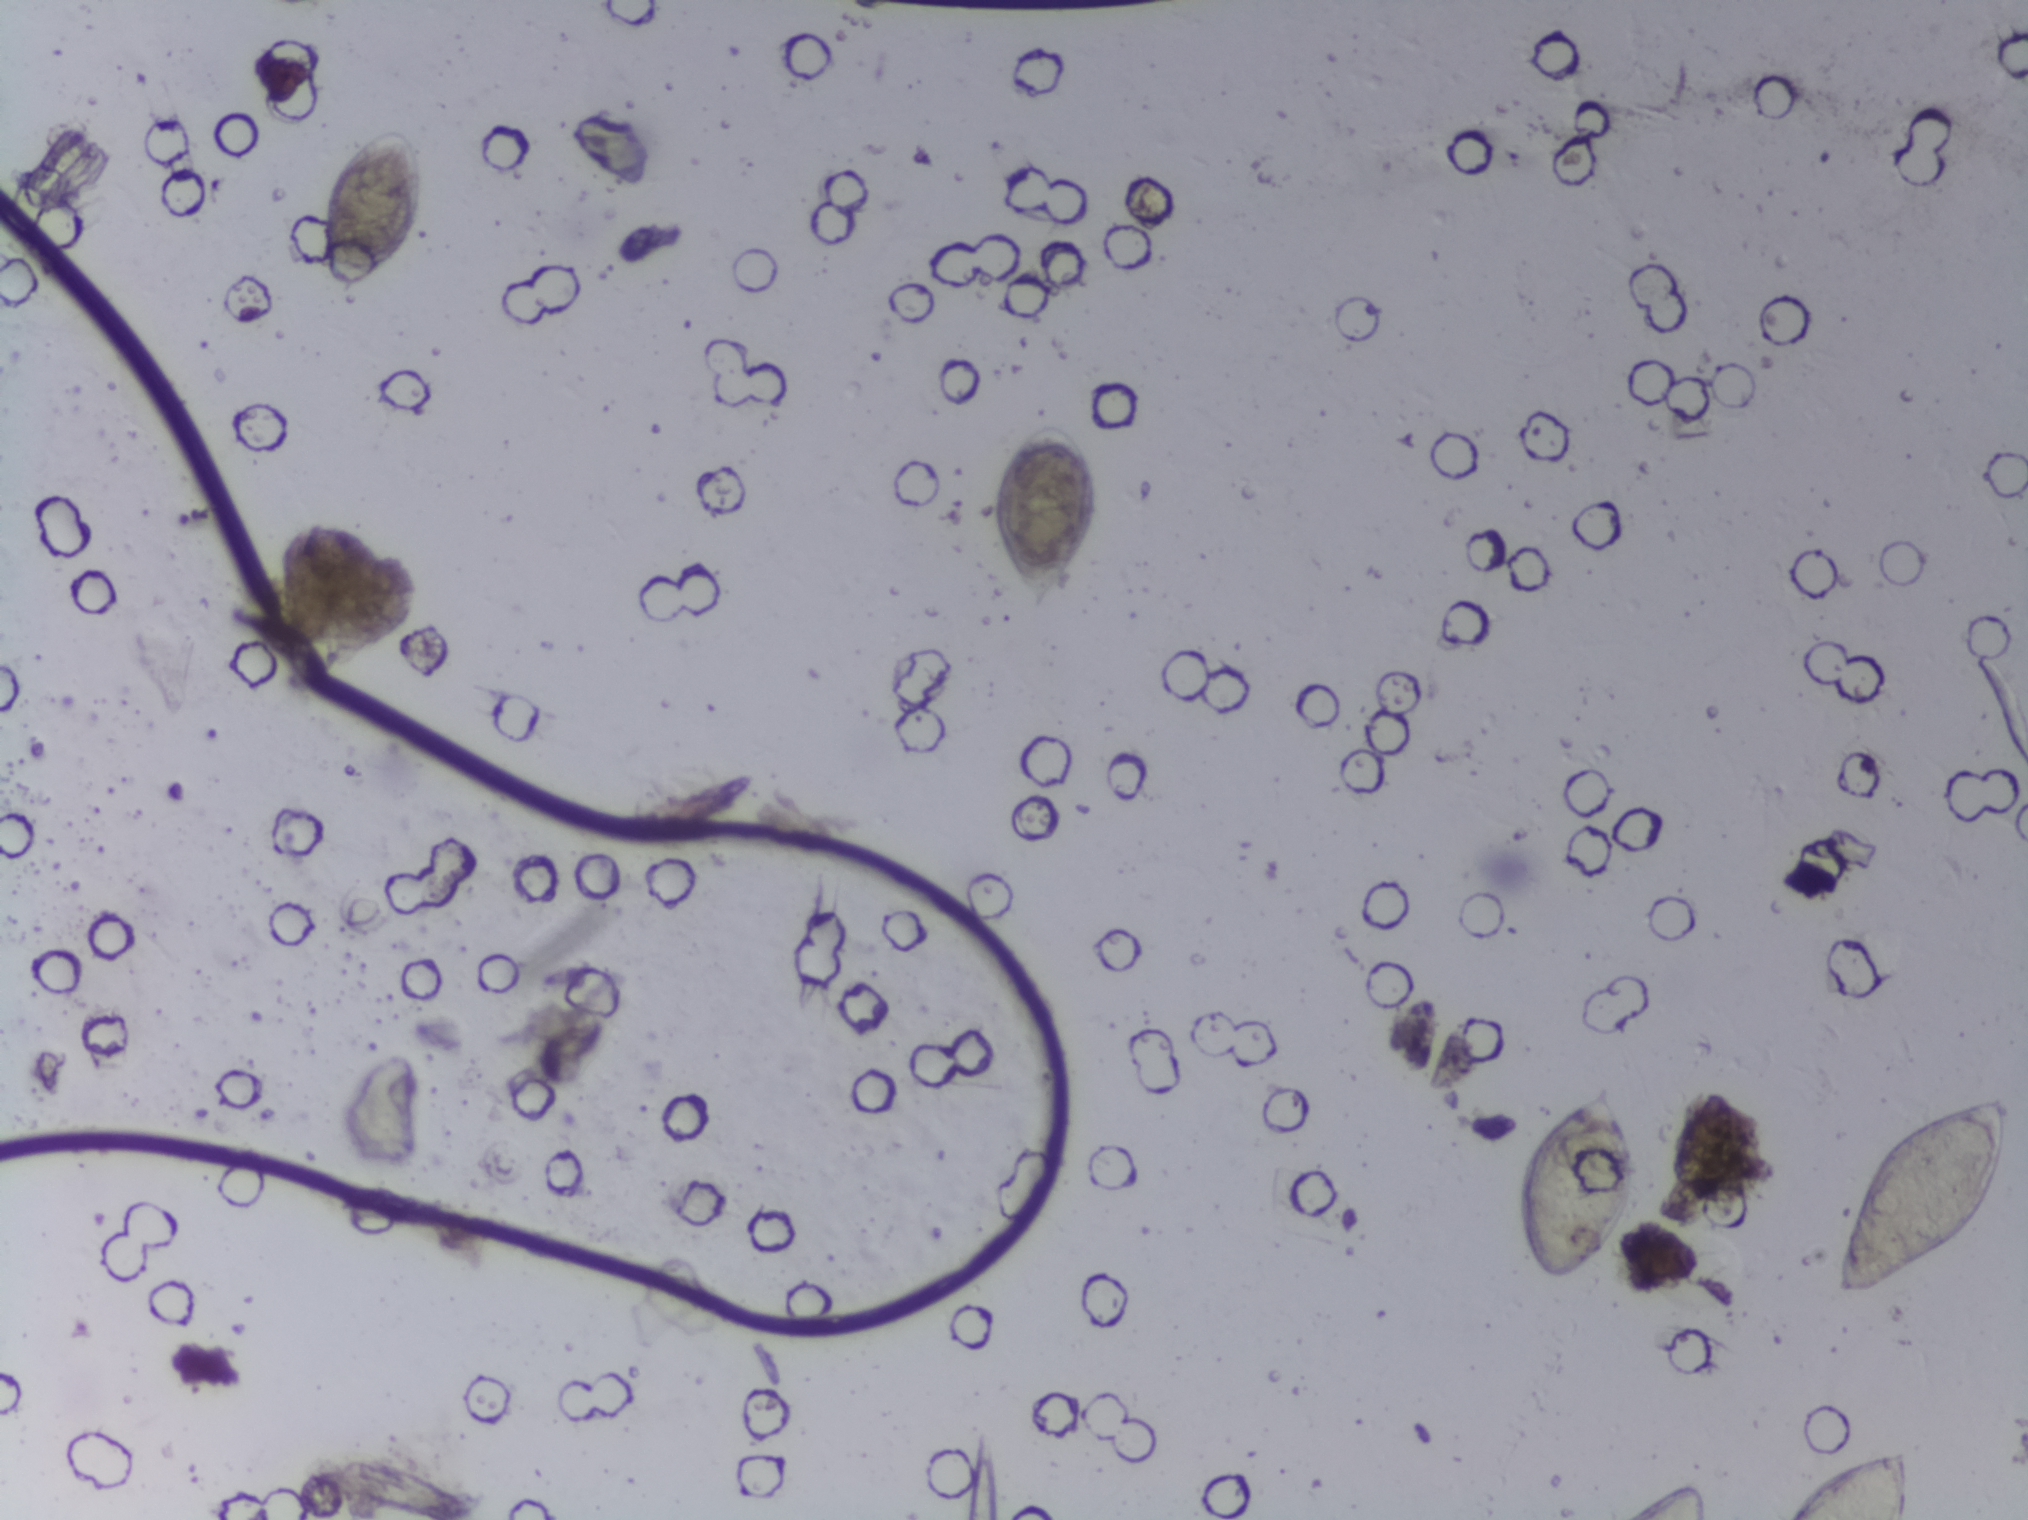
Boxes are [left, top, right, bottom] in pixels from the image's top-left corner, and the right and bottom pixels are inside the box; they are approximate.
{"schistosoma_egg_areas_xyxy_px": [[318, 128, 425, 291], [992, 417, 1098, 614], [1516, 1075, 1638, 1285], [1624, 1480, 1708, 1519], [1785, 1447, 1911, 1519], [1834, 1094, 2011, 1295]]} Area 4 reaches the bottom edge of the frame. Area 5 reaches the bottom edge of the frame.
The marked pixels themselves, not the boxes around them, cover about 2.4% of the image. A single outlined area may contain several eggs.
Urine filtration membrane under a 4× objective, photographed by an automated digital microscope. The field of view is about 1.5 mm × 1.1 mm.